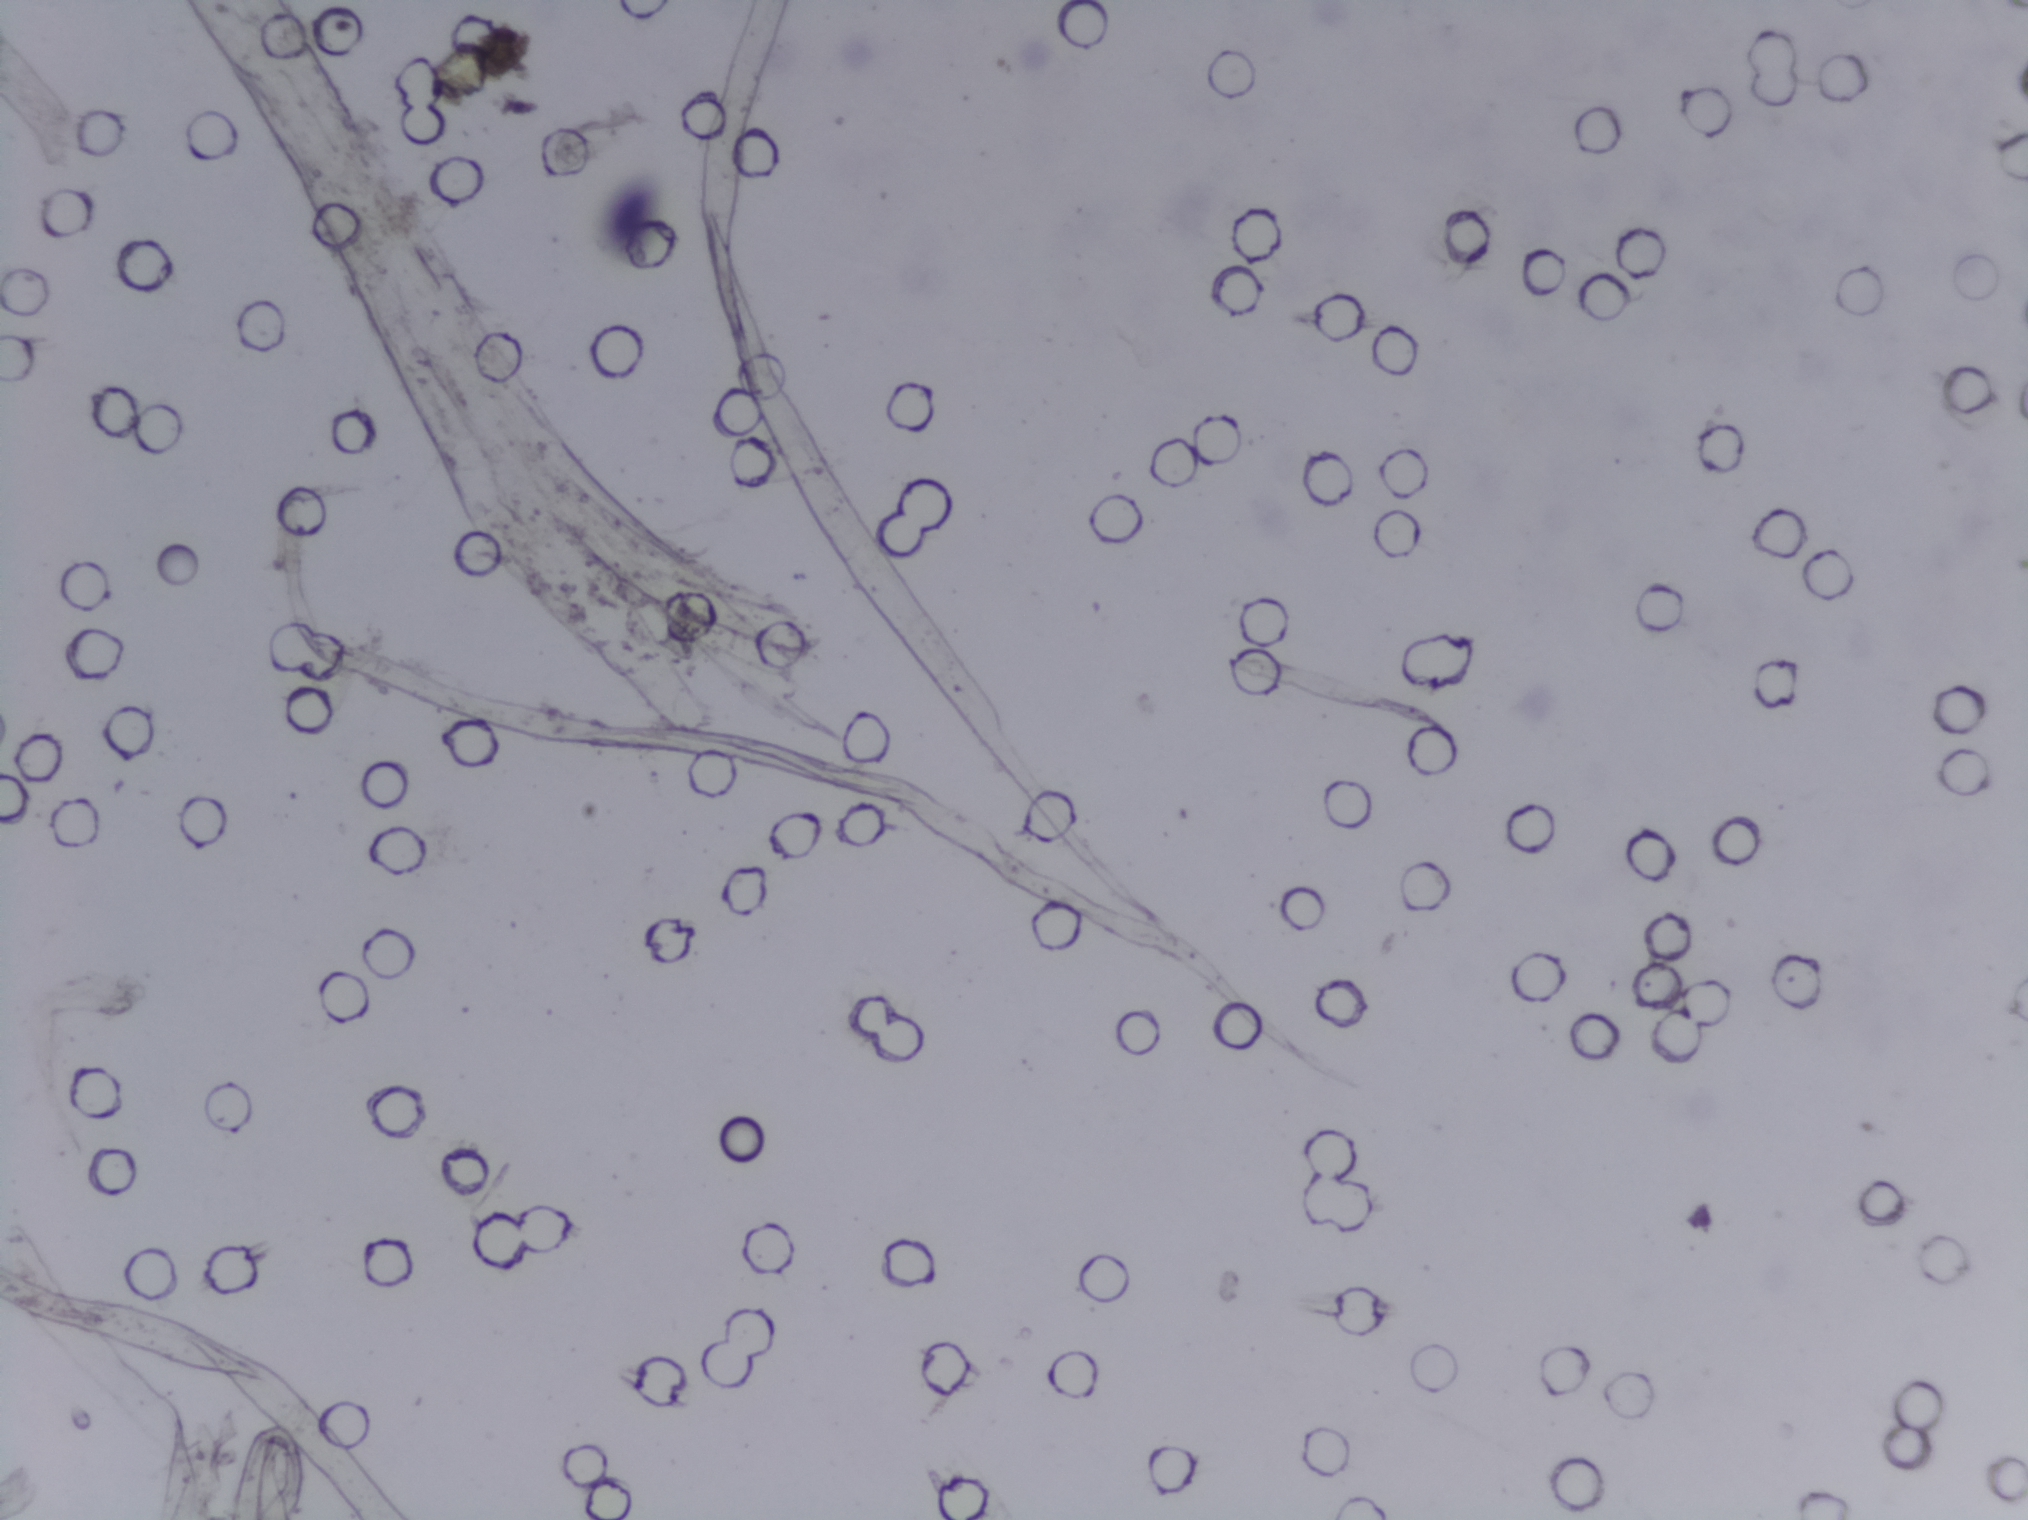
One field of view of a urine filter membrane, 4× objective, 2028 × 1520 pixels.
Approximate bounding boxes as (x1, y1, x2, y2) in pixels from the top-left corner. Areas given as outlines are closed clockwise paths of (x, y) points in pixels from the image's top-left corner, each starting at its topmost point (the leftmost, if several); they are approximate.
No Schistosoma egg is outlined in this image's expert annotation.